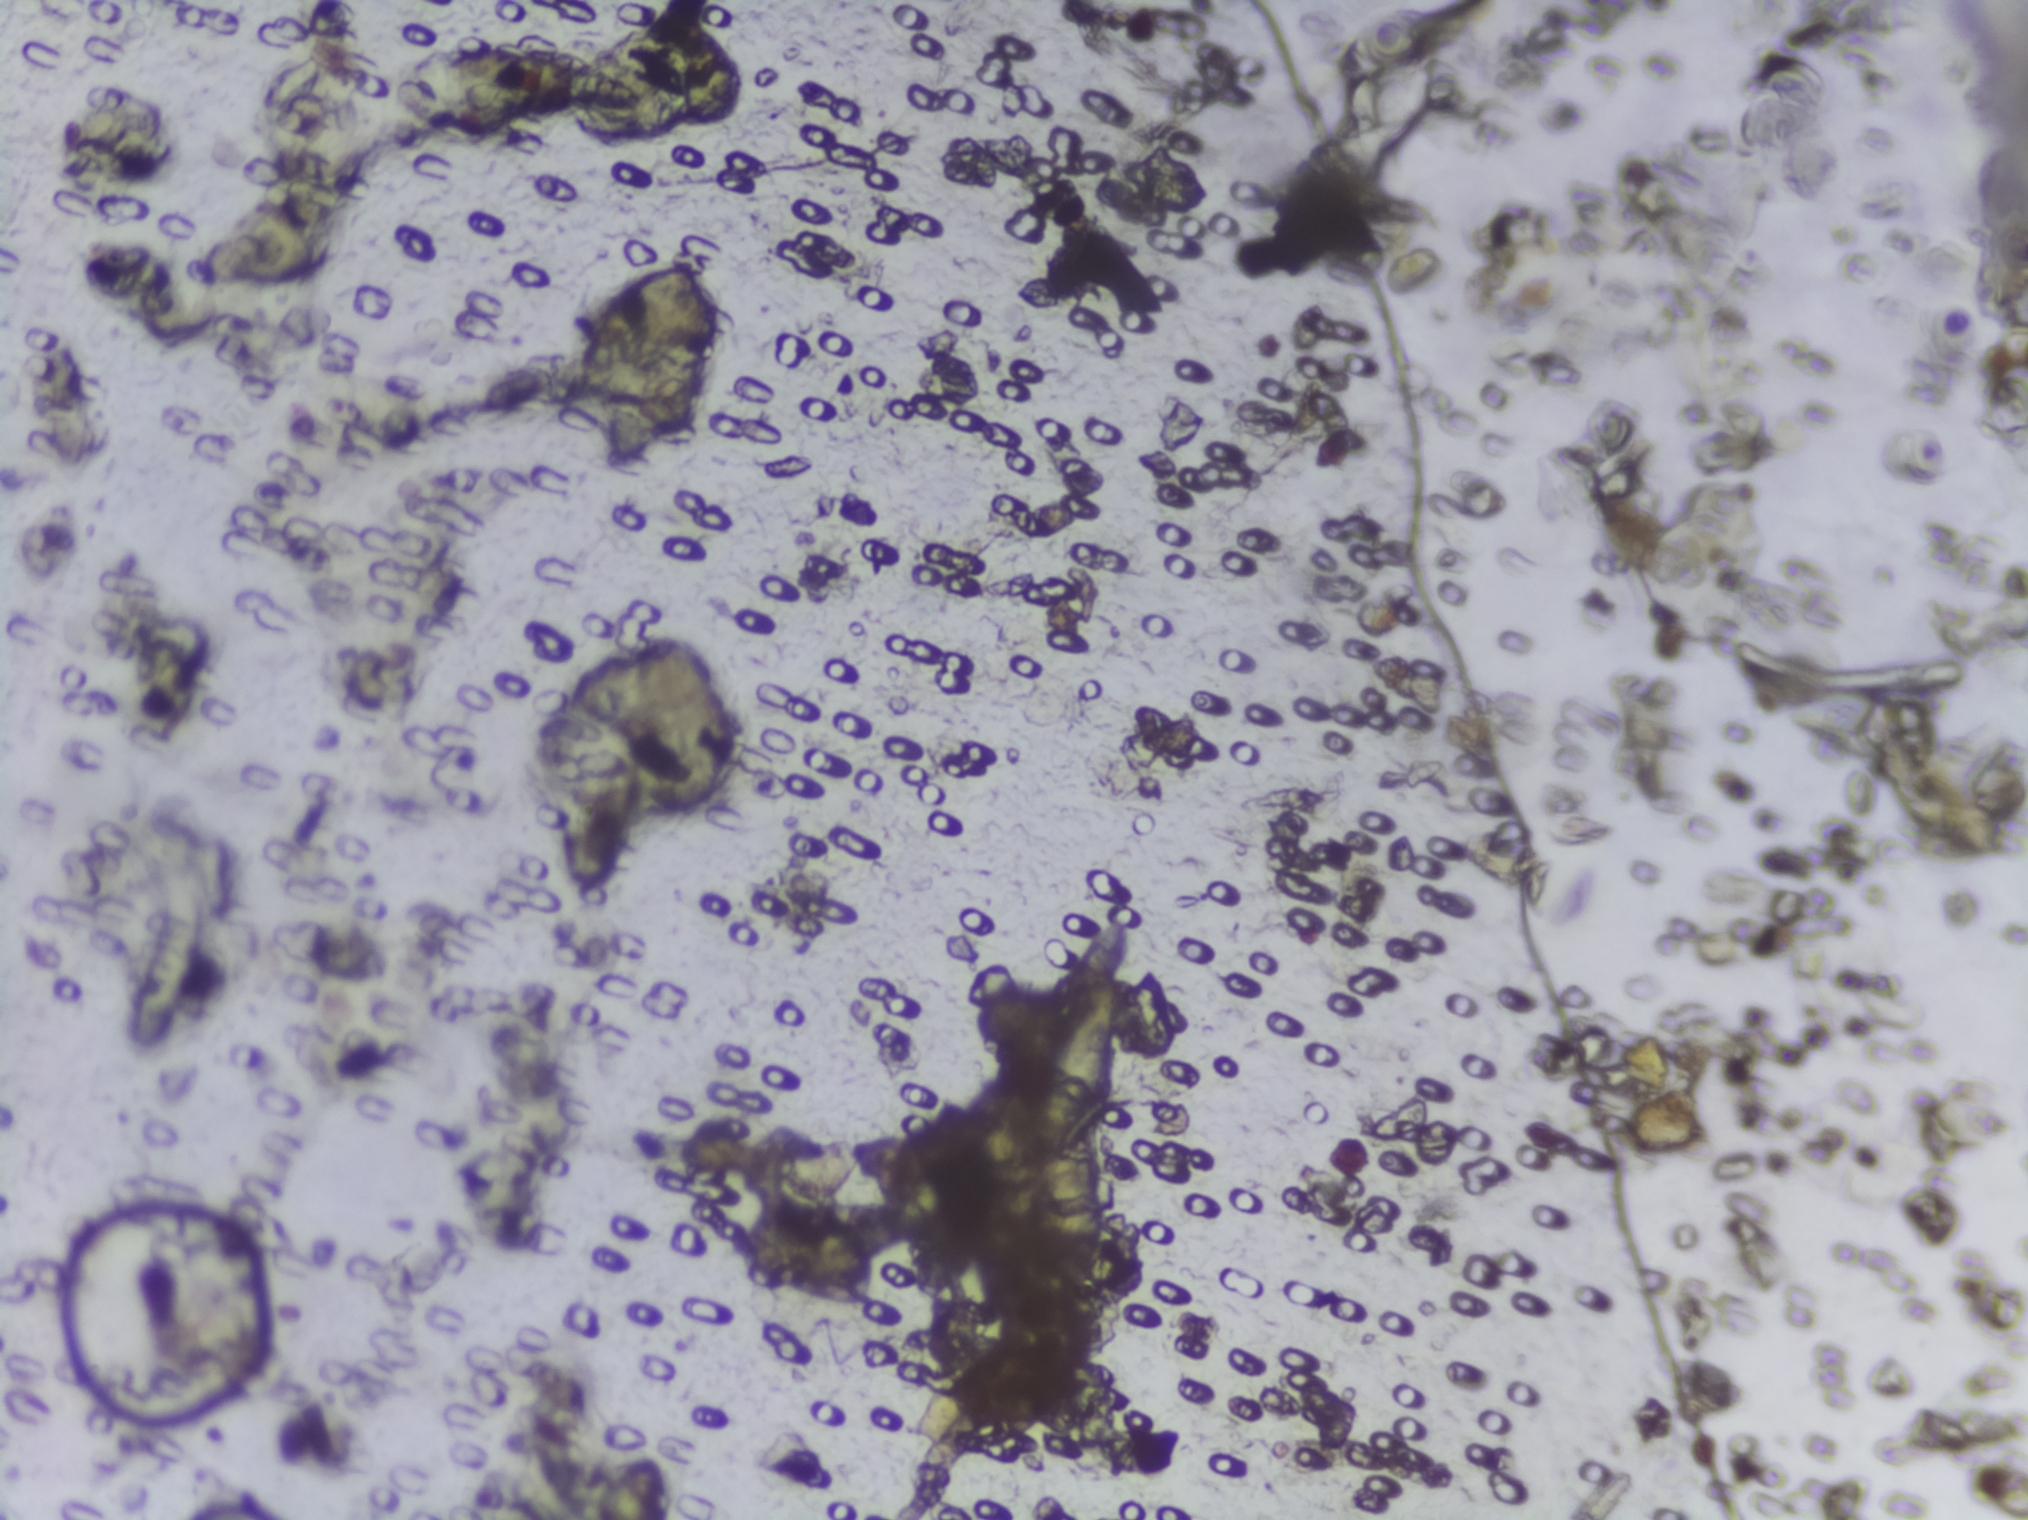
Photomicrograph of a urine filtration membrane, 4× objective.
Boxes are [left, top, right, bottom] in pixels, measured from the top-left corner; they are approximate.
Schistosoma egg areas, outlined: [1027, 970, 1123, 1278]. The marked pixels themselves, not the box around them, cover about 0.6% of the image. A single outlined area may contain several eggs.